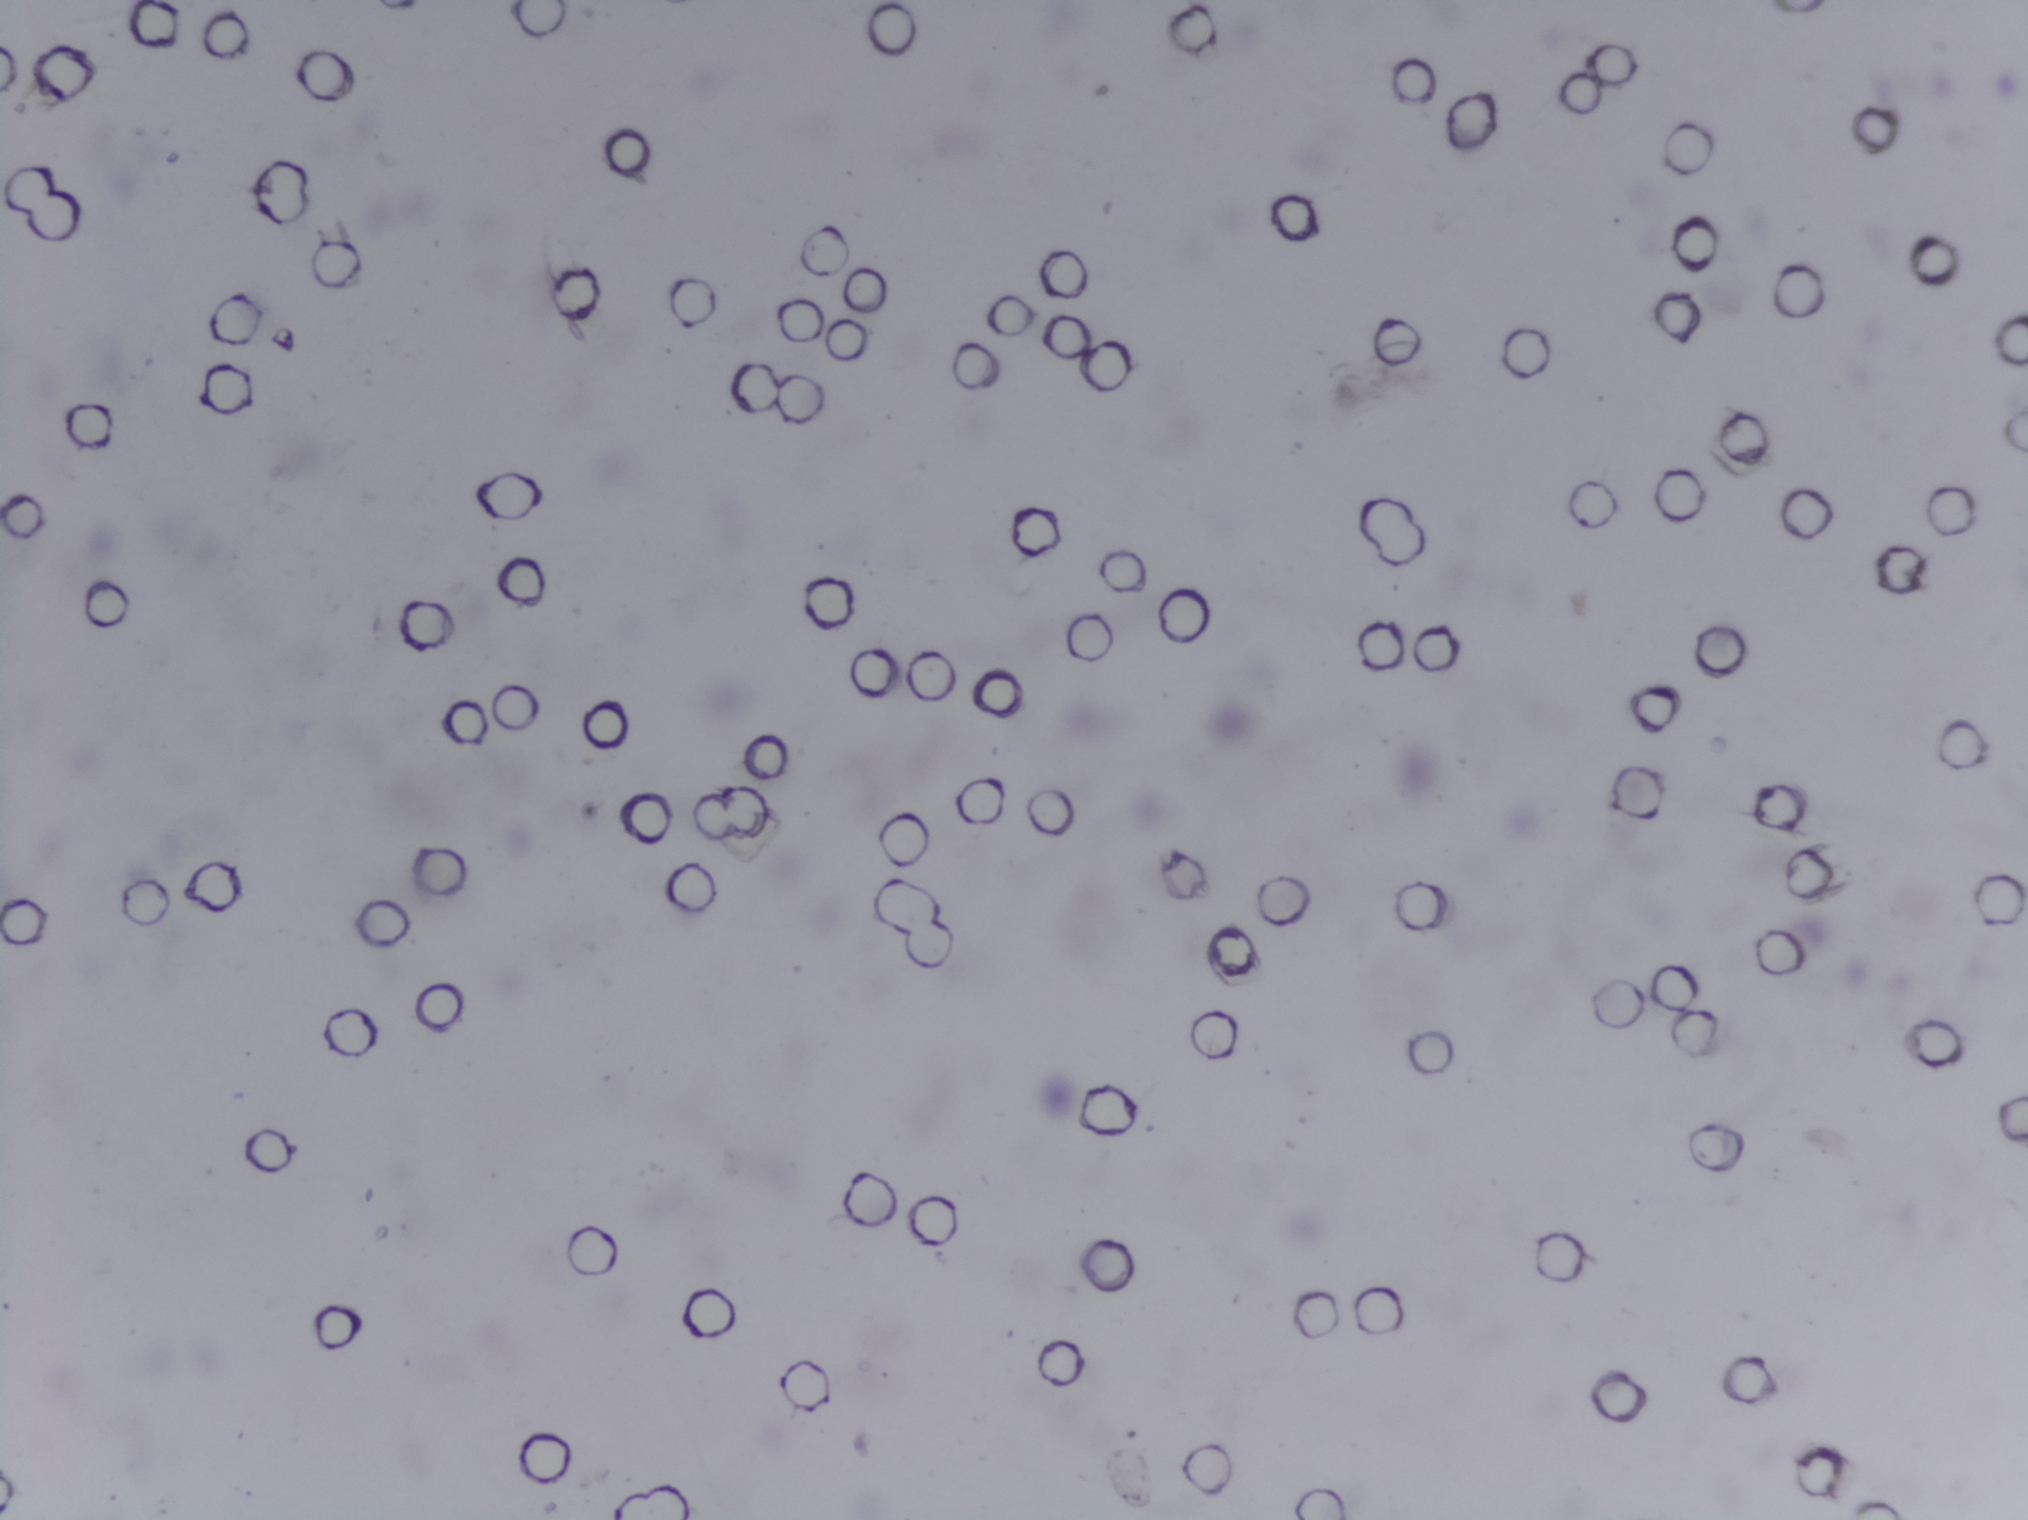
Urine filtration membrane under a 4× objective, photographed by an automated digital microscope. The field of view is about 1.5 mm × 1.1 mm.
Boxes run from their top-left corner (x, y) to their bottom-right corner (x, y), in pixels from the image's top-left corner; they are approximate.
Schistosoma eggs: none outlined.